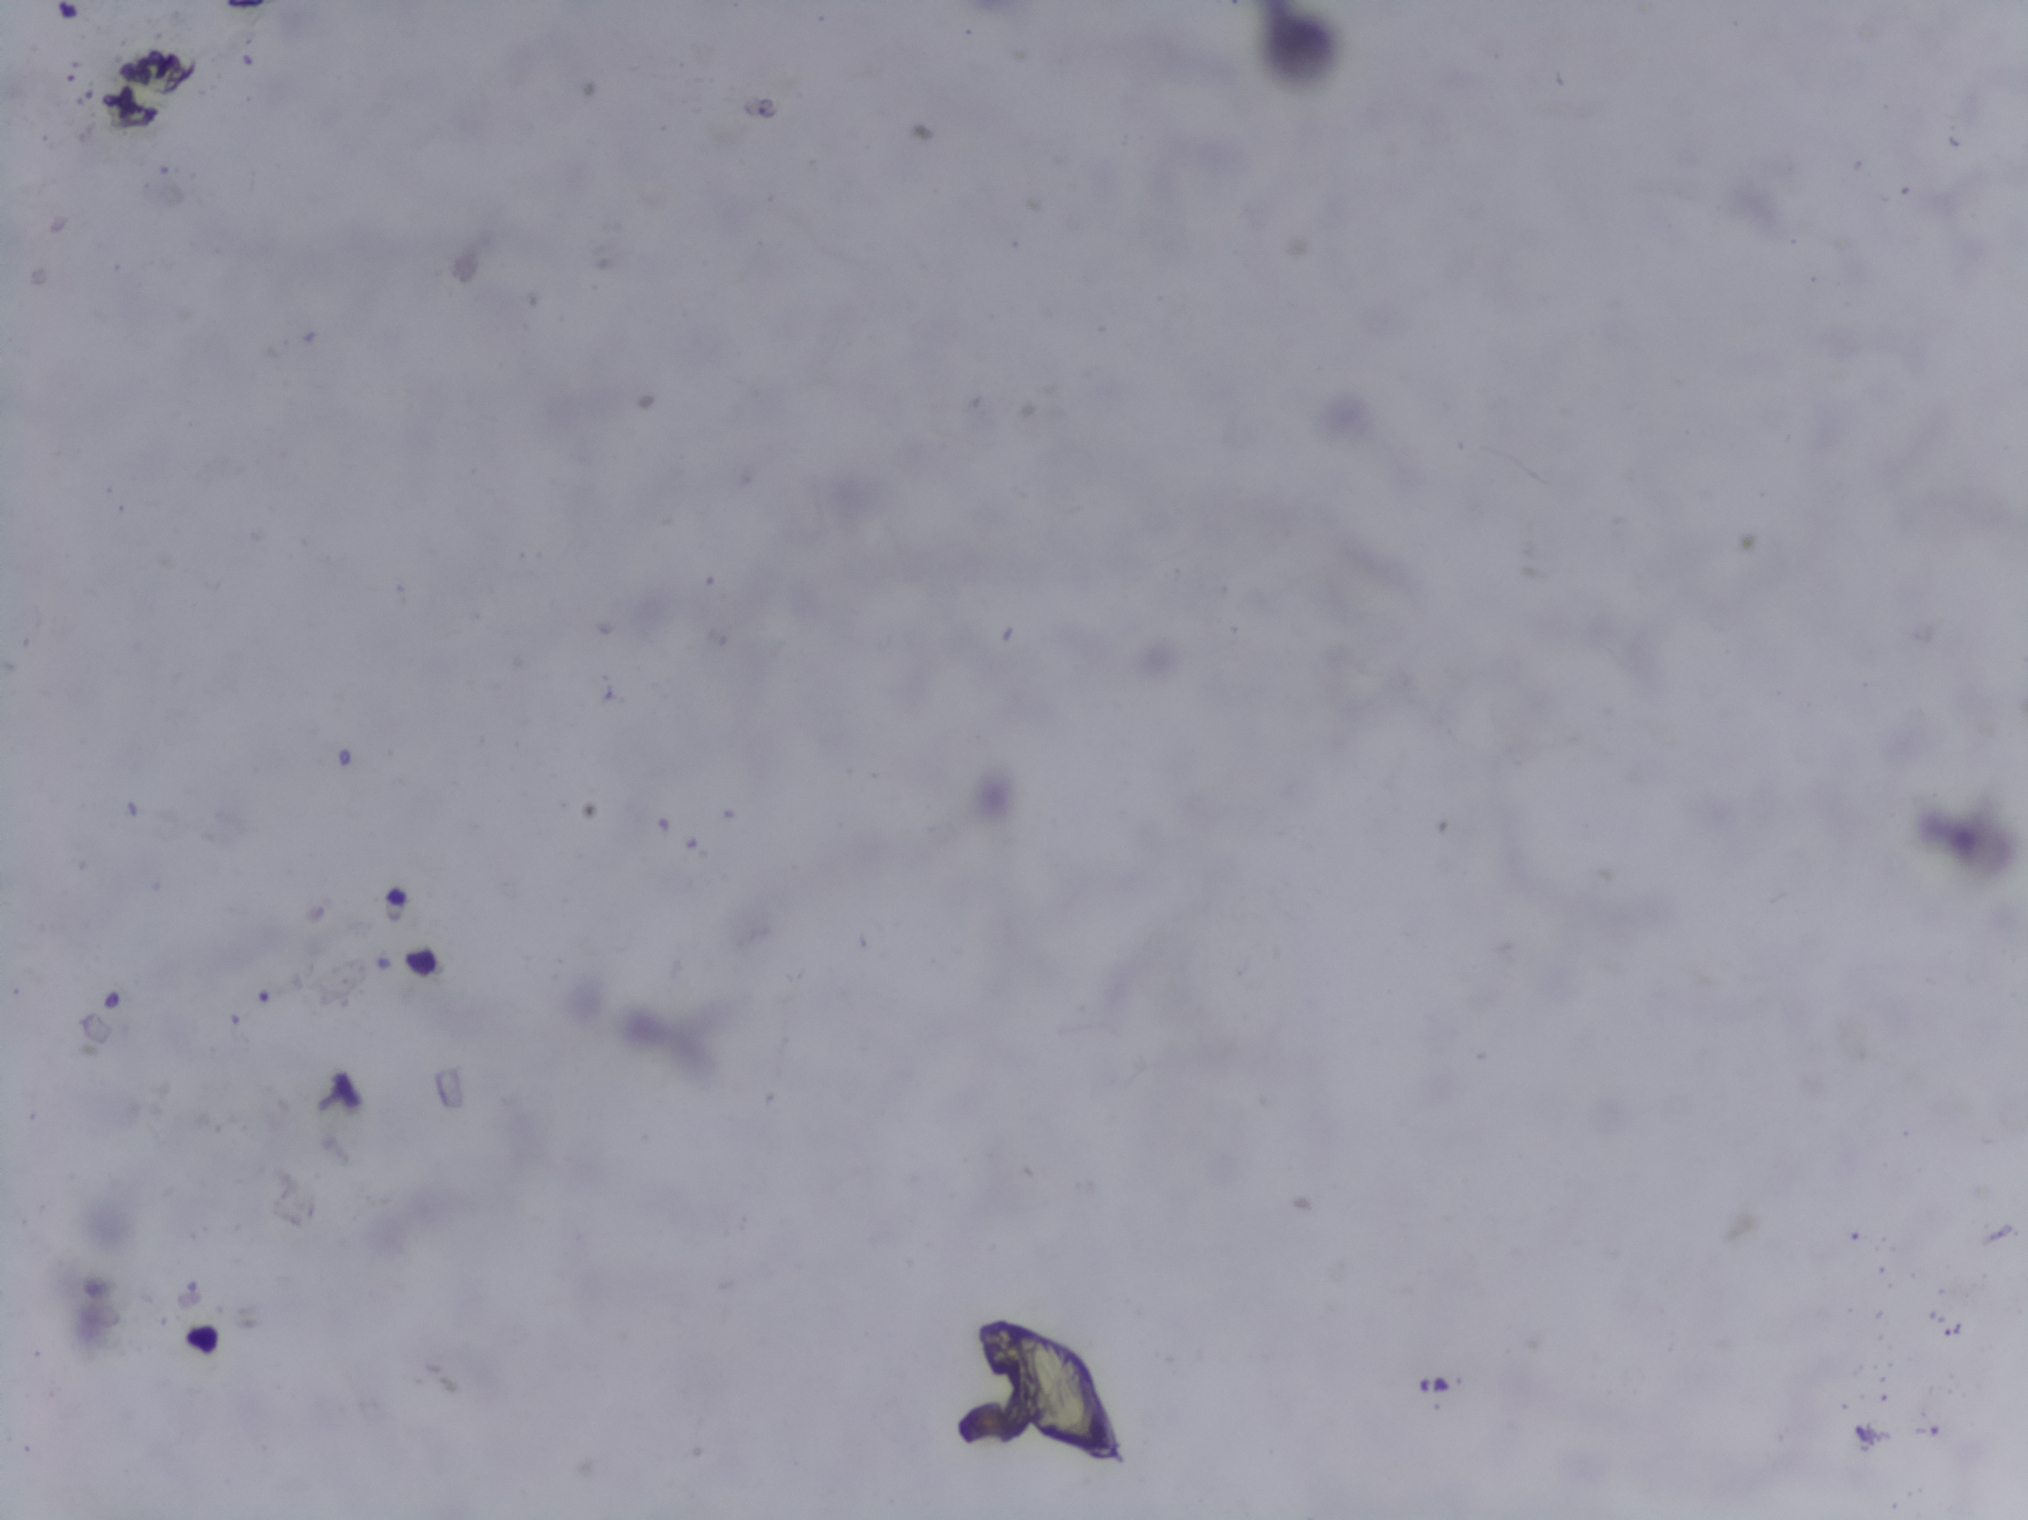
Urine filter membrane photographed through a 4× microscope objective. The field of view is about 1.5 mm × 1.1 mm.
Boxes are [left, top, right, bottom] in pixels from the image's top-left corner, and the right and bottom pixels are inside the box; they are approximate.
{"schistosoma_egg_areas_xyxy_px": [[974, 1313, 1128, 1467]]}
An outlined area can hold more than one egg.